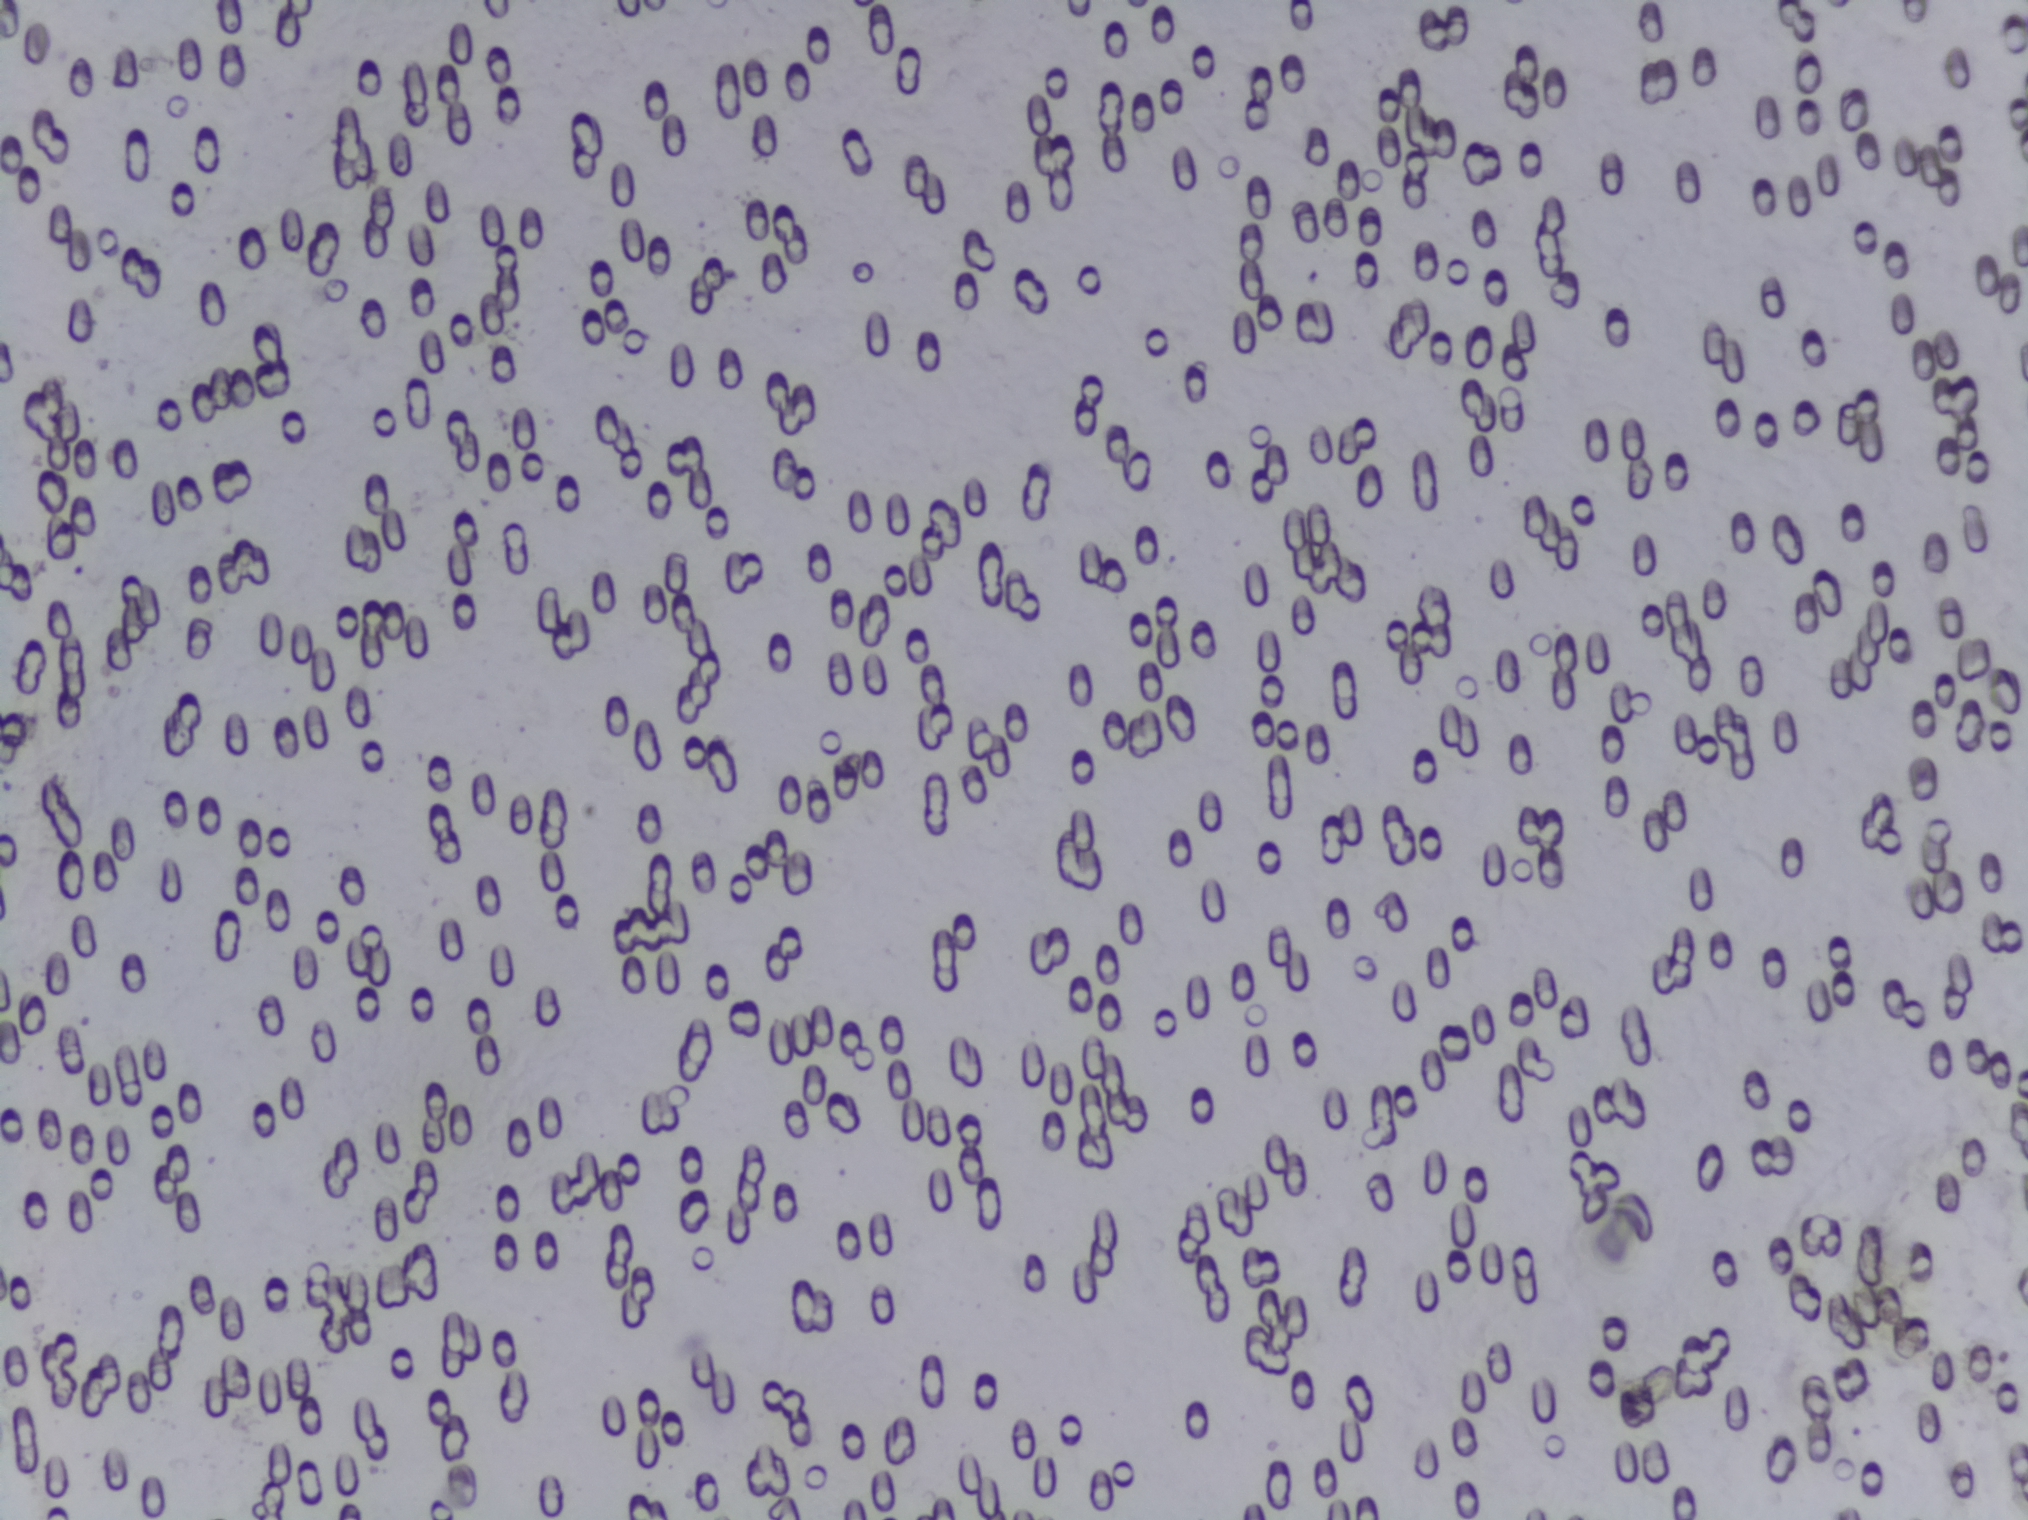
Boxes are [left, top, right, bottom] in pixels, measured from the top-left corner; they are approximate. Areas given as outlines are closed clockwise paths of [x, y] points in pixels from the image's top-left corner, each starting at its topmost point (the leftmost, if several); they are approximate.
The expert annotation outlines no Schistosoma egg in this image.
Photograph from an automated digital microscope: urine filter membrane, 4× objective.